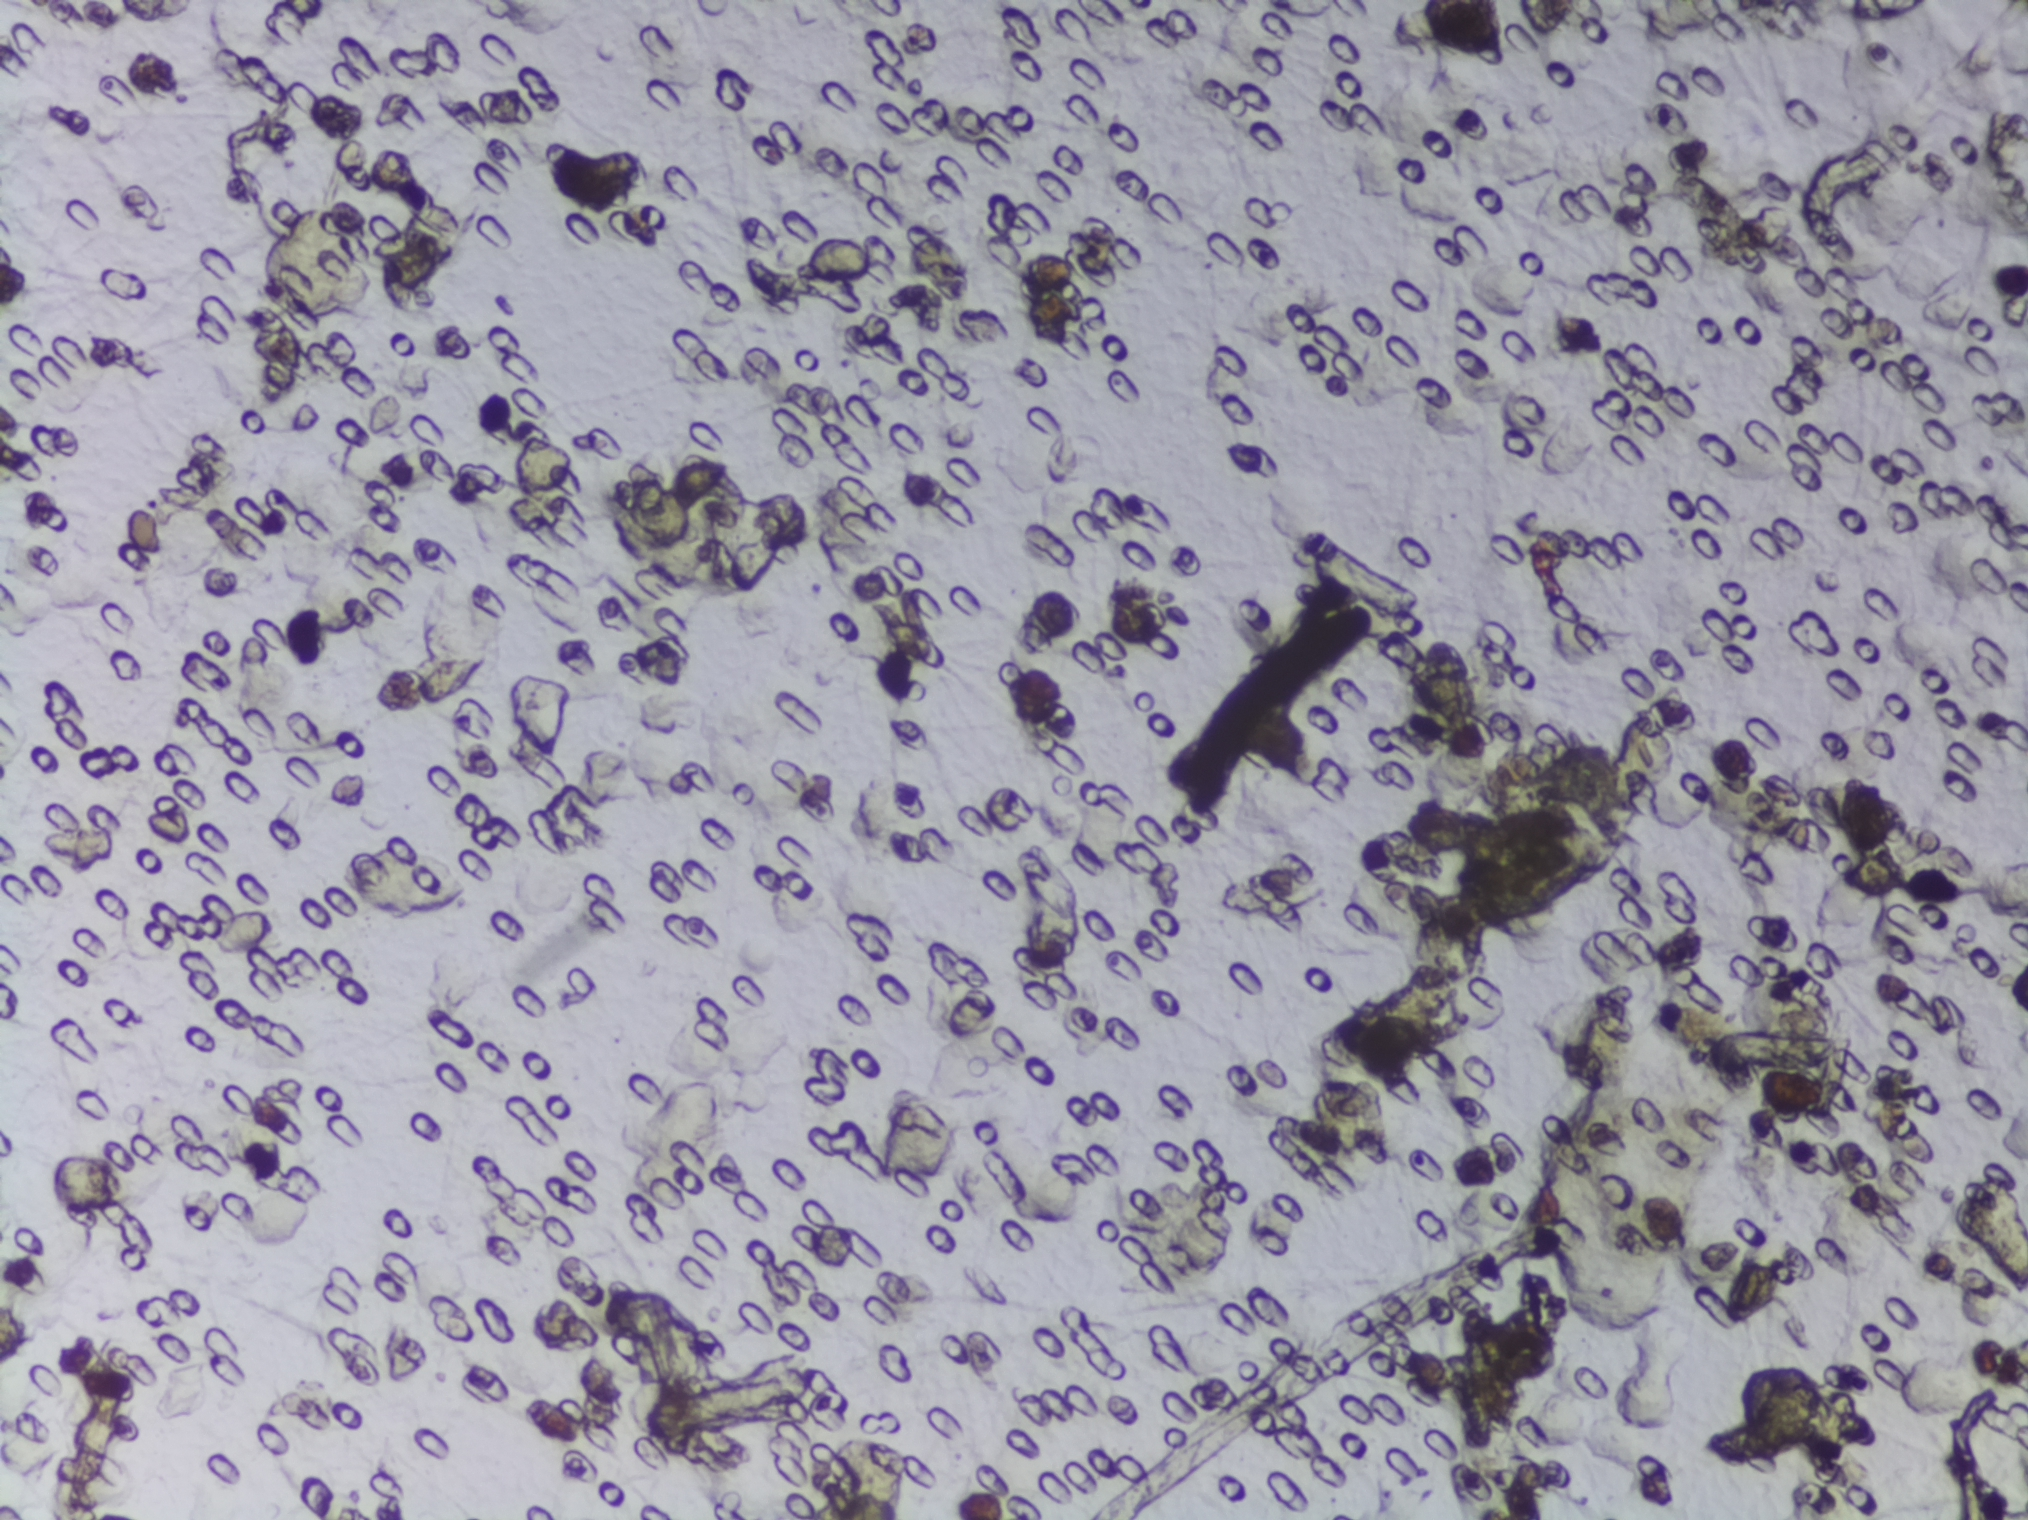
Urine filter membrane photographed through a 4× microscope objective. Field of view: about 1.5 mm wide and 1.1 mm high.
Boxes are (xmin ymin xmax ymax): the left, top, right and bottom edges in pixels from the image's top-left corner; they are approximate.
Schistosoma eggs: none outlined.